Microscope photograph (4× objective) of a membrane that a urine sample was filtered through.
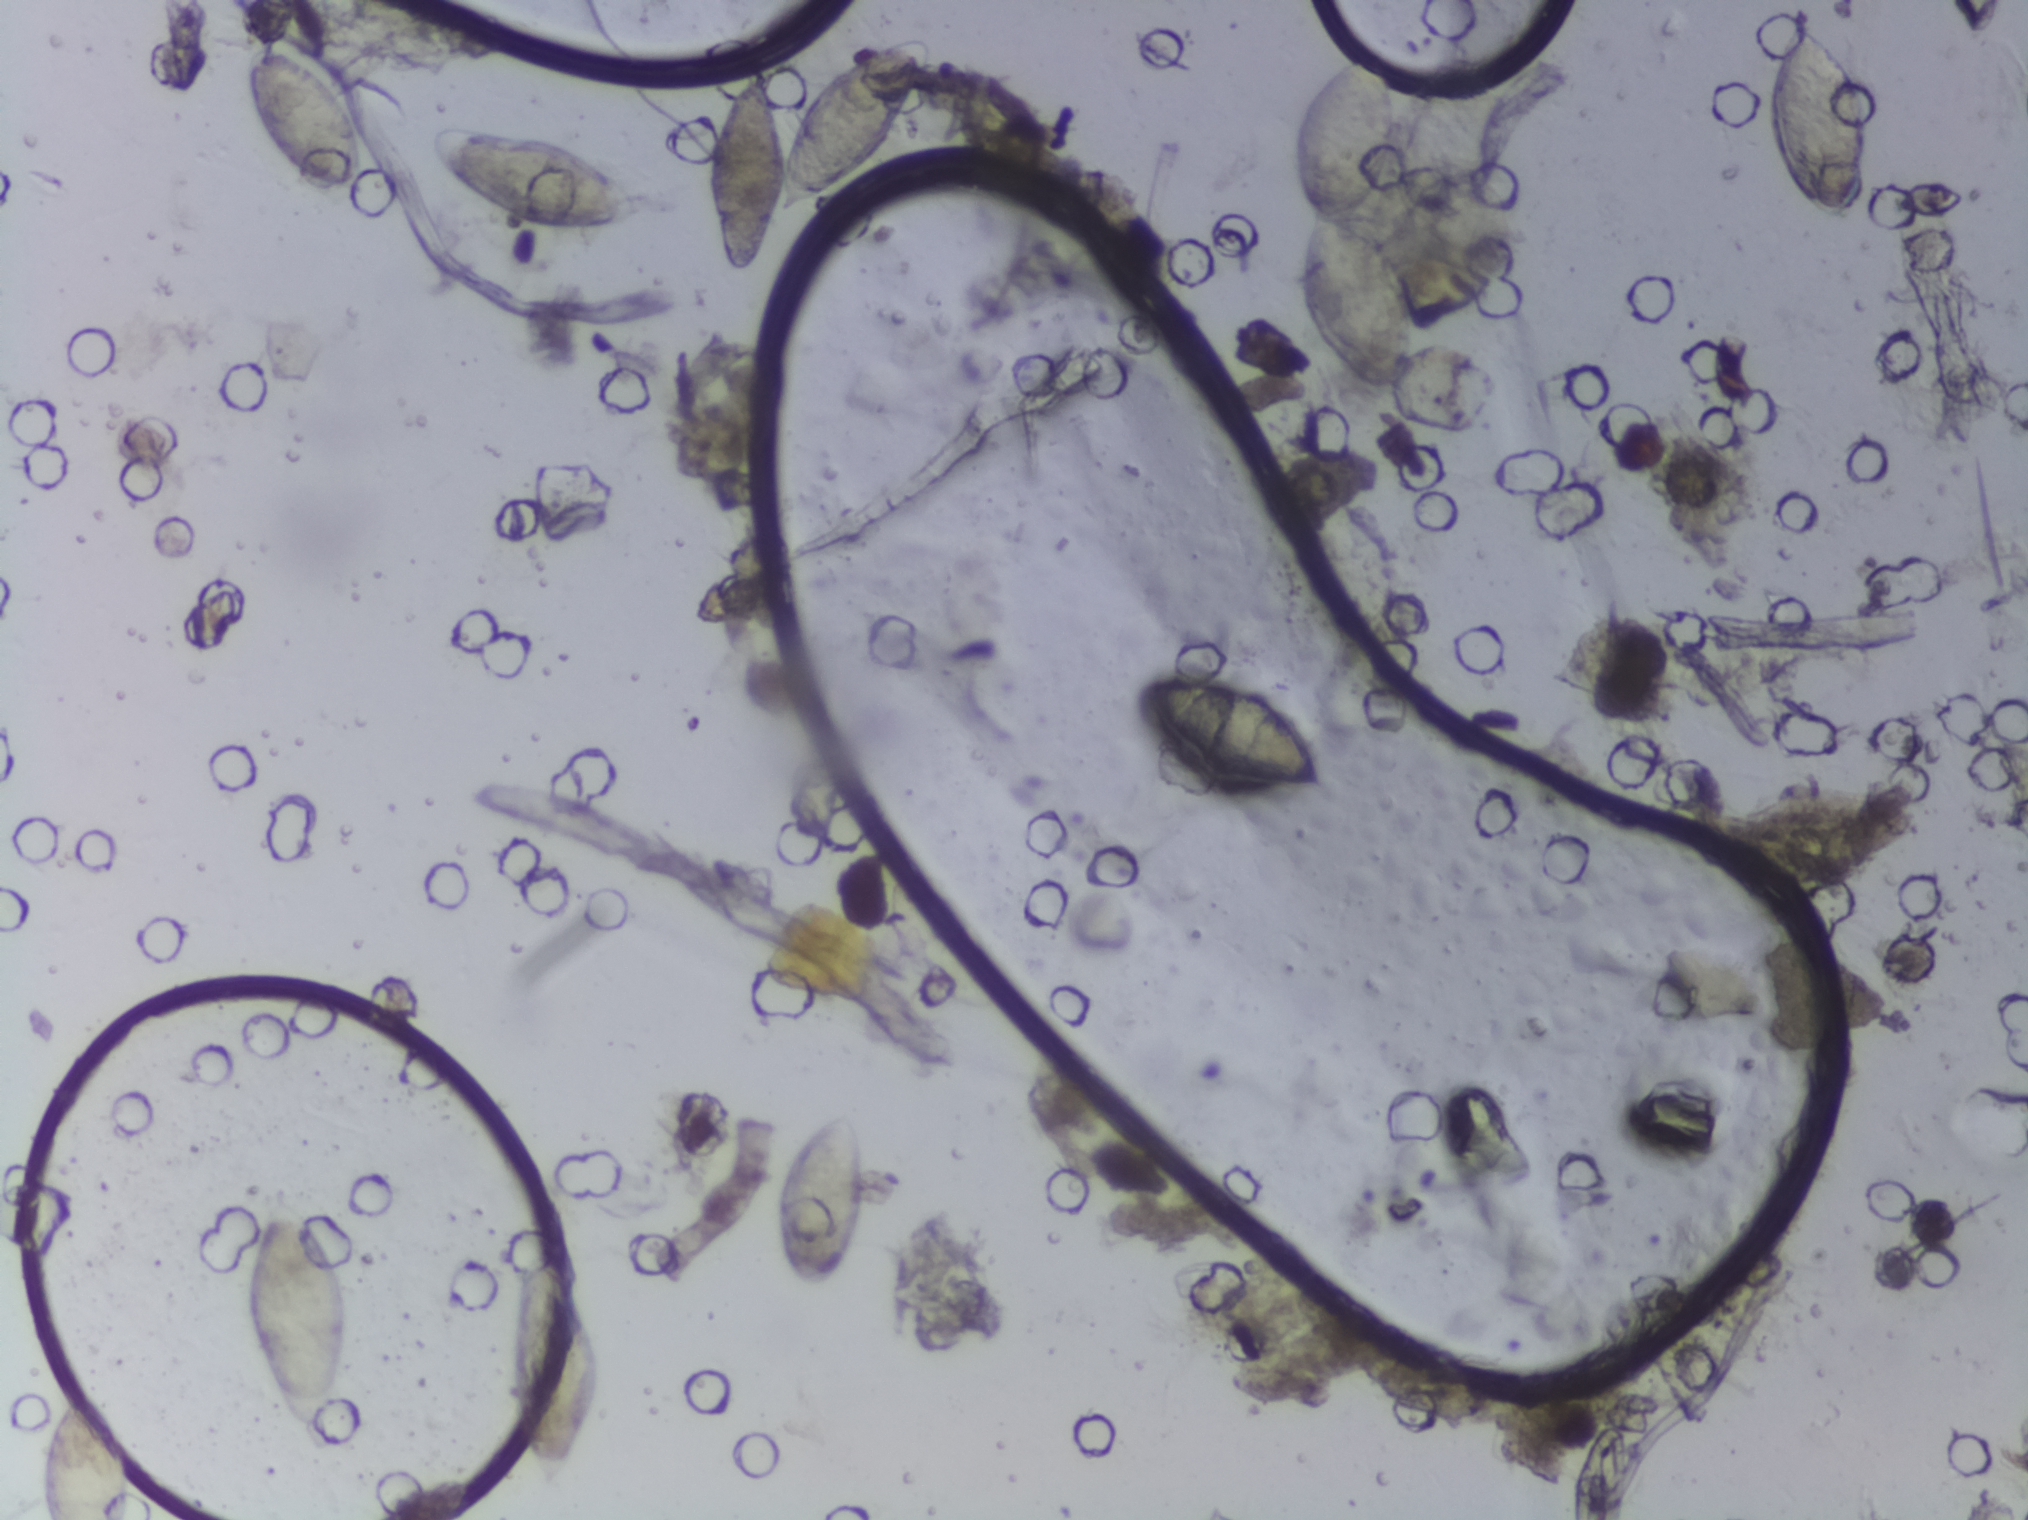
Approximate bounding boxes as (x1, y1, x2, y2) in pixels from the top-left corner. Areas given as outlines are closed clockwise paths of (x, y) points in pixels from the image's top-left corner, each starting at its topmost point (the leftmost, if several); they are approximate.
15 areas of this image are outlined as Schistosoma eggs, from left to right: box (40, 1390, 136, 1519) (reaching the bottom edge of the frame); box (244, 1184, 352, 1431); box (245, 39, 370, 201); box (421, 125, 649, 233); box (506, 1253, 598, 1489); box (677, 323, 761, 503); outline (903, 37), (929, 37), (932, 65), (893, 137), (806, 210), (781, 213), (758, 264), (730, 272), (715, 245), (706, 183), (711, 147), (746, 76), (757, 69), (766, 76), (787, 149), (814, 88), (841, 65); box (770, 1106, 869, 1296); box (886, 868, 1004, 1011); box (1136, 680, 1322, 792); box (1291, 46, 1412, 394); box (1366, 1355, 1494, 1425); box (1568, 1423, 1628, 1519) (reaching the bottom edge of the frame); box (1728, 782, 1919, 865); box (1763, 13, 1867, 220). Eggs that touch can end up inside the same outlined area.